Urine filter membrane photographed through a 4× microscope objective. Field of view: about 1.5 mm wide and 1.1 mm high.
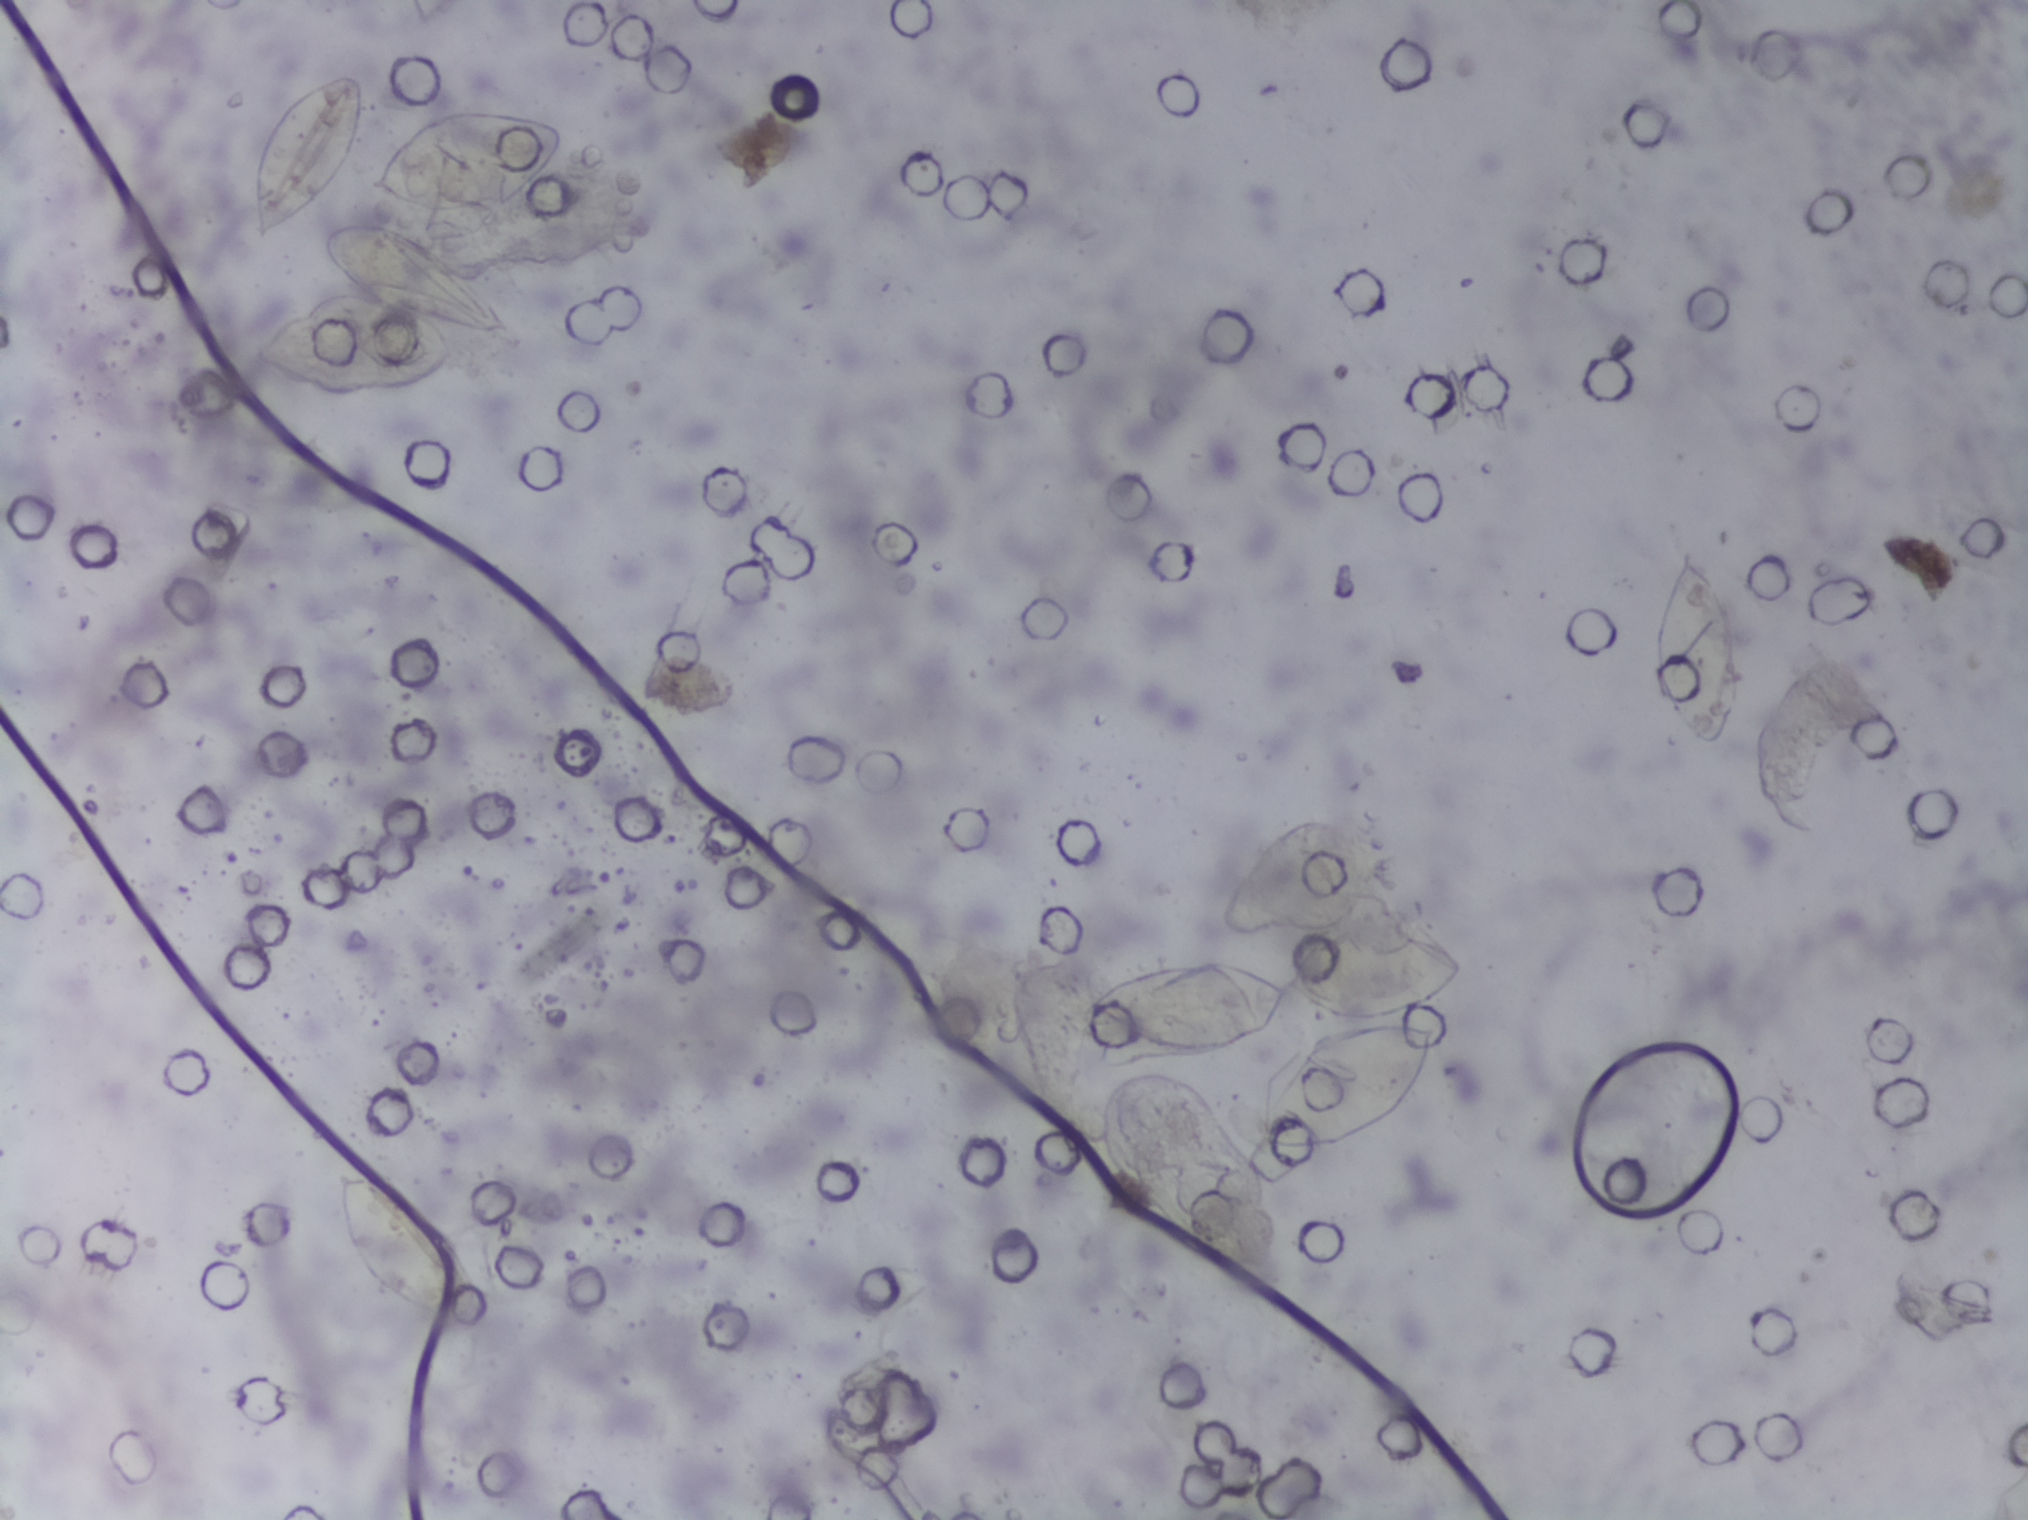
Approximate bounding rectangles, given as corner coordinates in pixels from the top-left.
Schistosoma eggs, outlined areas: (x1=246, y1=70, x2=374, y2=245); (x1=319, y1=218, x2=512, y2=341); (x1=328, y1=1168, x2=483, y2=1328); (x1=368, y1=100, x2=567, y2=217); (x1=1078, y1=914, x2=1467, y2=1052); (x1=1251, y1=1017, x2=1438, y2=1149); (x1=1647, y1=542, x2=1742, y2=751). About 3.9% of the image's pixels are marked (the marked pixels themselves, not the boxes around them). A single outlined area may contain several eggs.